Urine filtration membrane under a 4× objective, photographed by an automated digital microscope. Field of view: about 1.5 mm wide and 1.1 mm high.
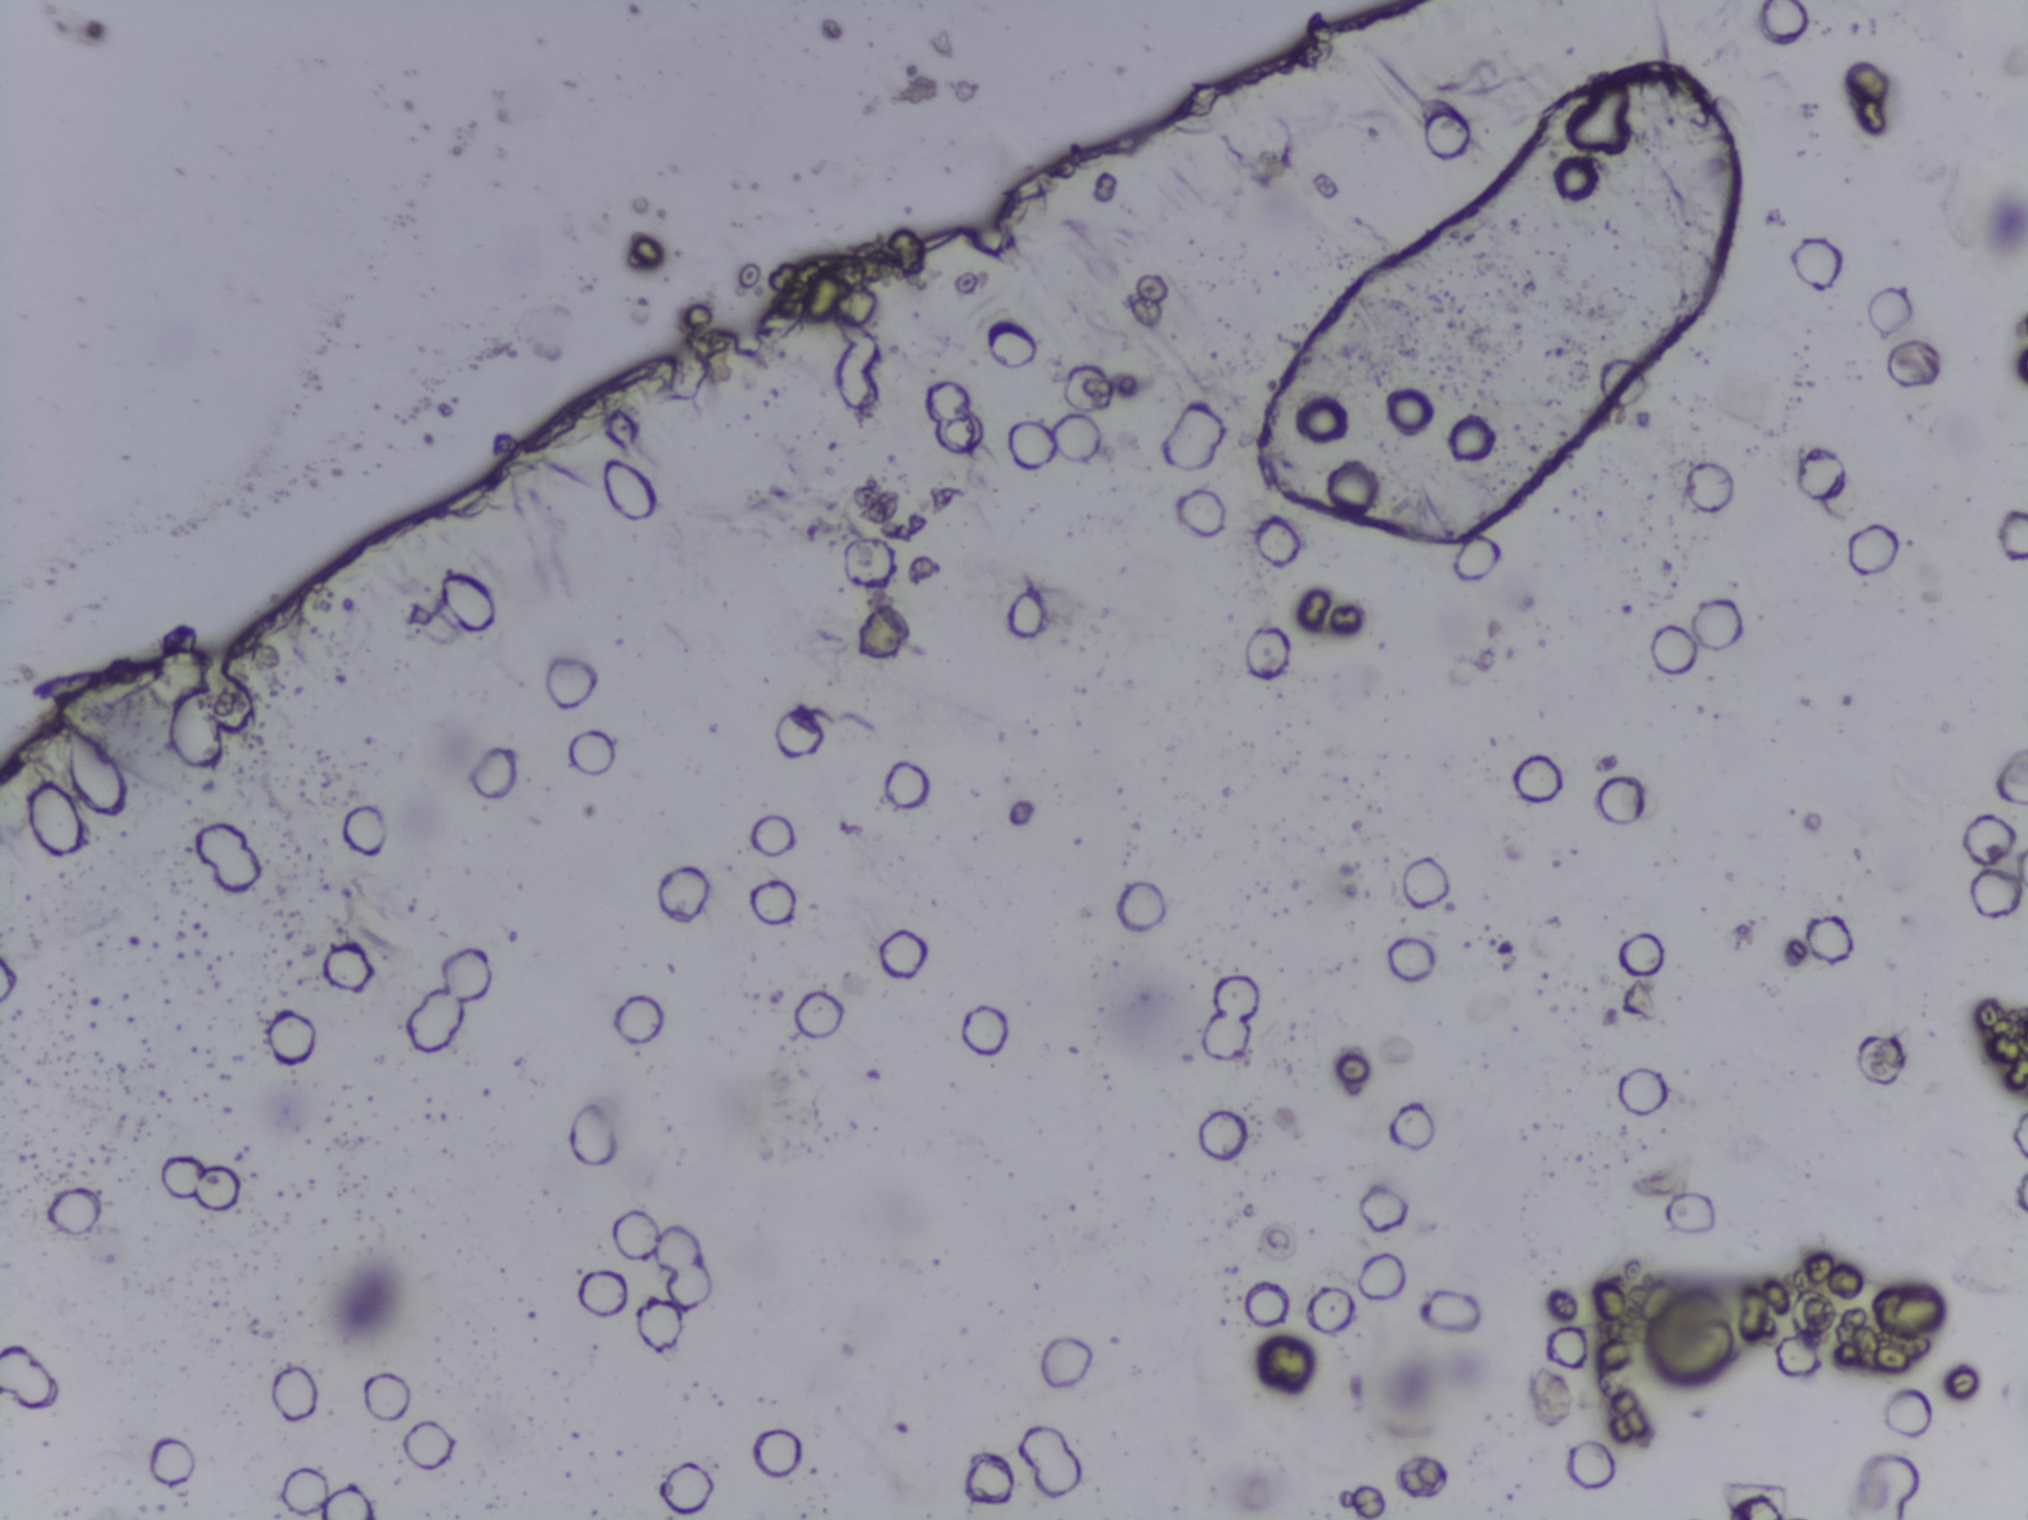
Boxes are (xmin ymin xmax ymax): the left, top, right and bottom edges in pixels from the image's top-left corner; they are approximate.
No Schistosoma egg is outlined in this image's expert annotation.